Microscope photograph (4× objective) of a membrane that a urine sample was filtered through.
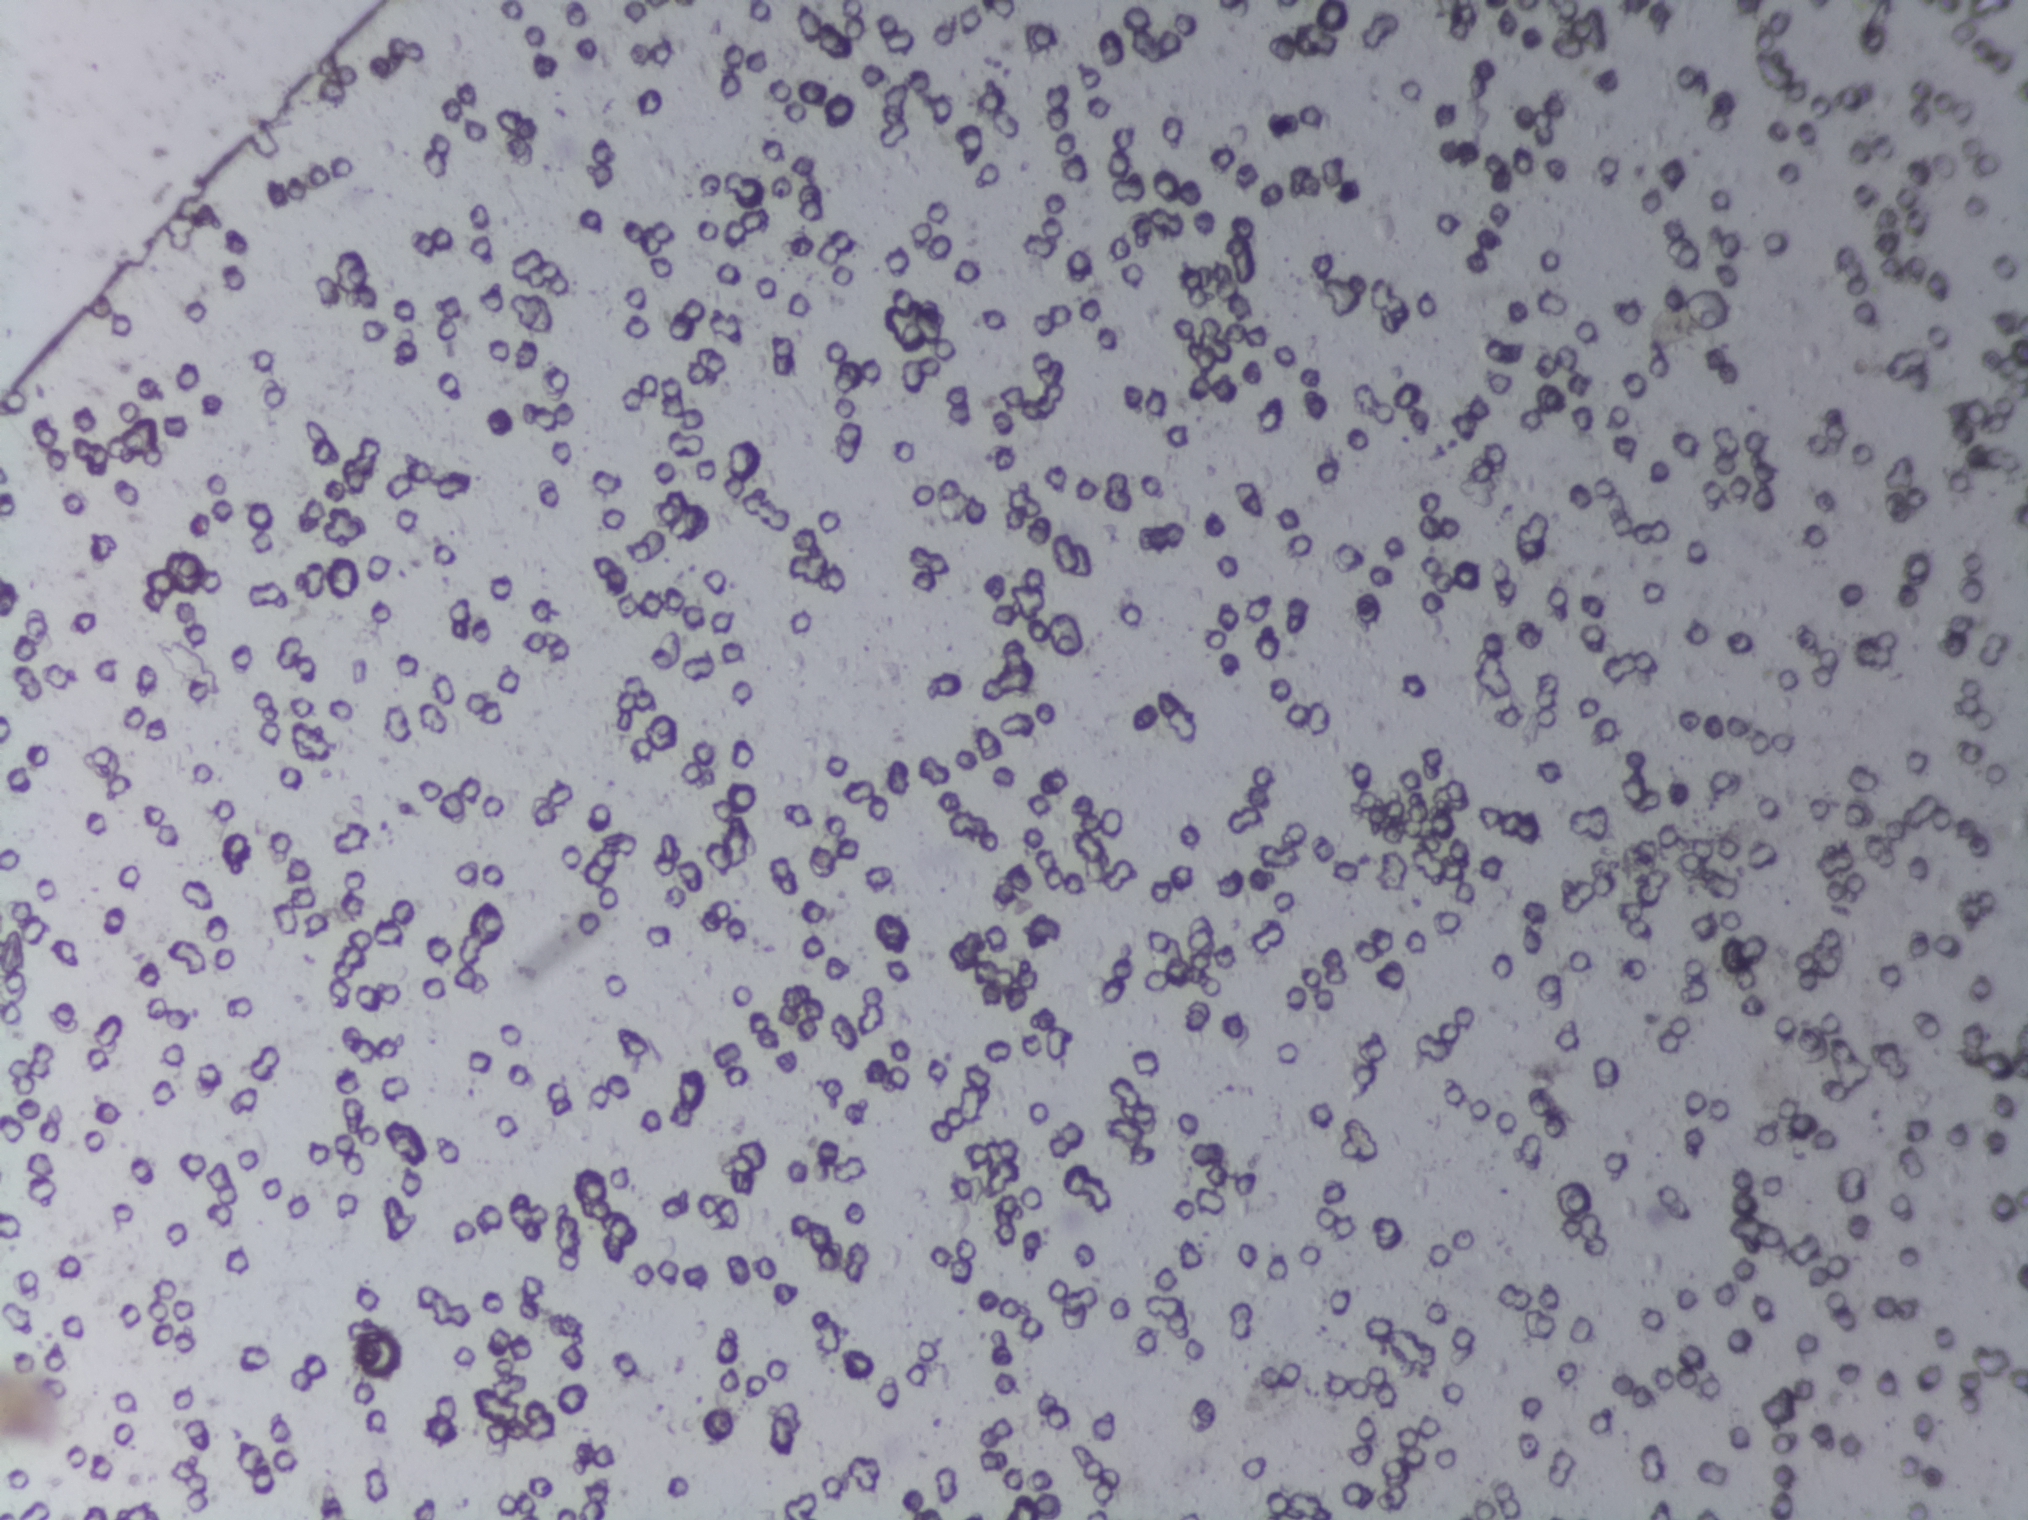
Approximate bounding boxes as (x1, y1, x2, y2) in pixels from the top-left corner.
The expert annotation outlines no Schistosoma egg in this image.